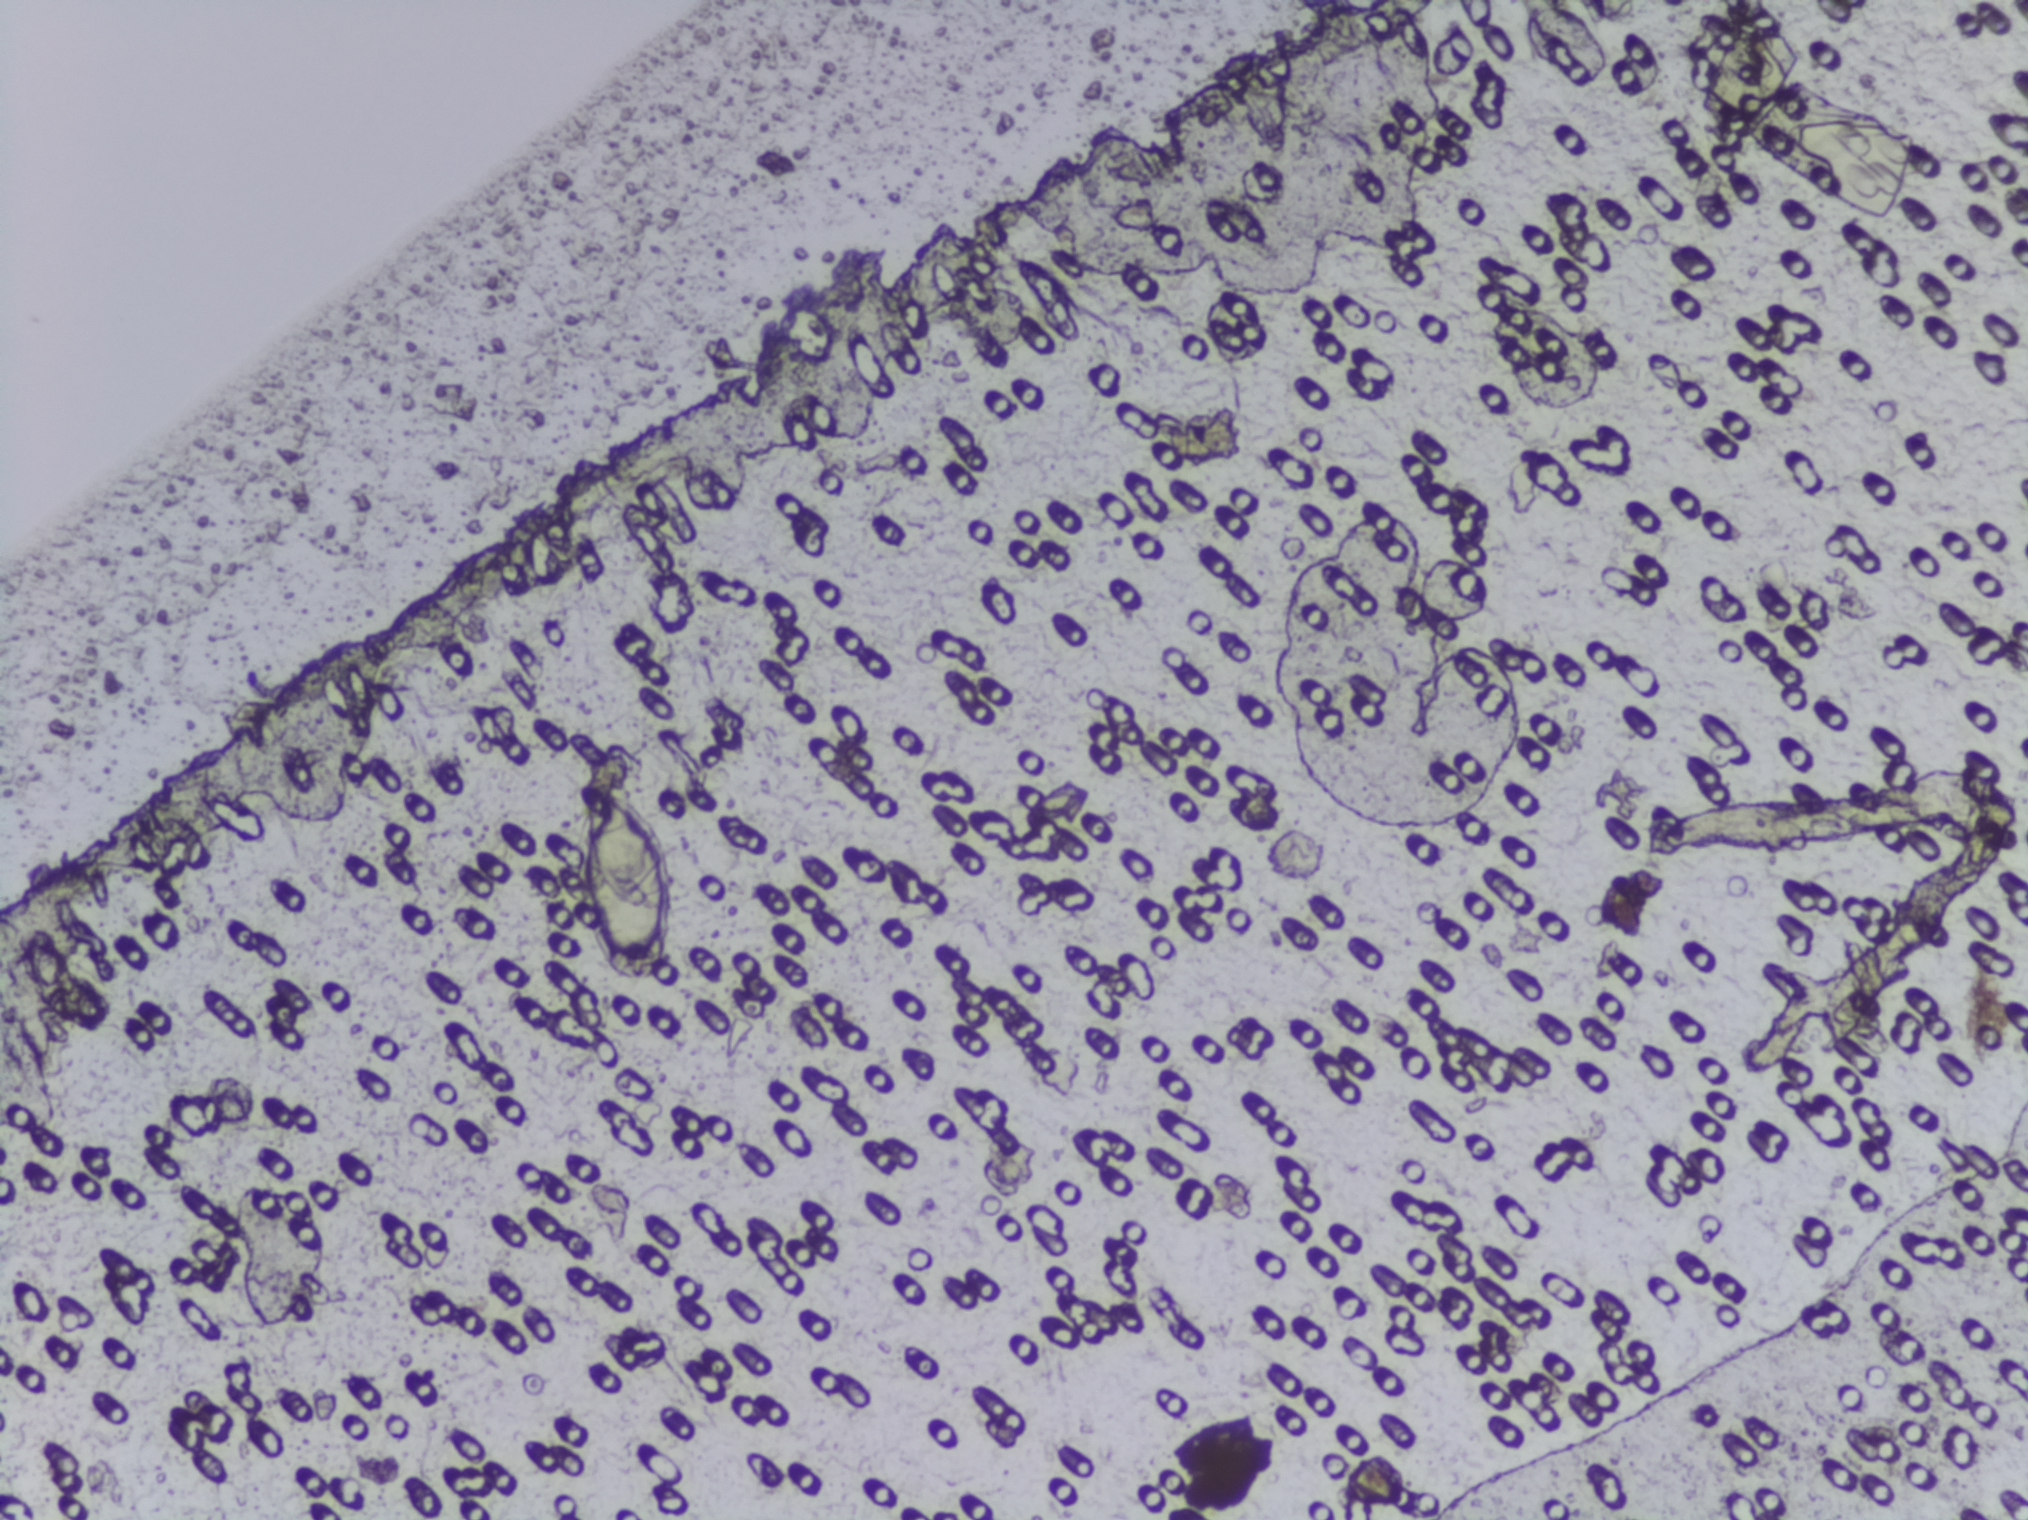
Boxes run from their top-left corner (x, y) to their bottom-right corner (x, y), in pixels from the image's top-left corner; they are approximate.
Schistosoma eggs are outlined in the expert annotation at (569, 764) to (678, 1001). Eggs that touch can end up inside the same outlined area.
Urine filter membrane photographed through a 4× microscope objective.